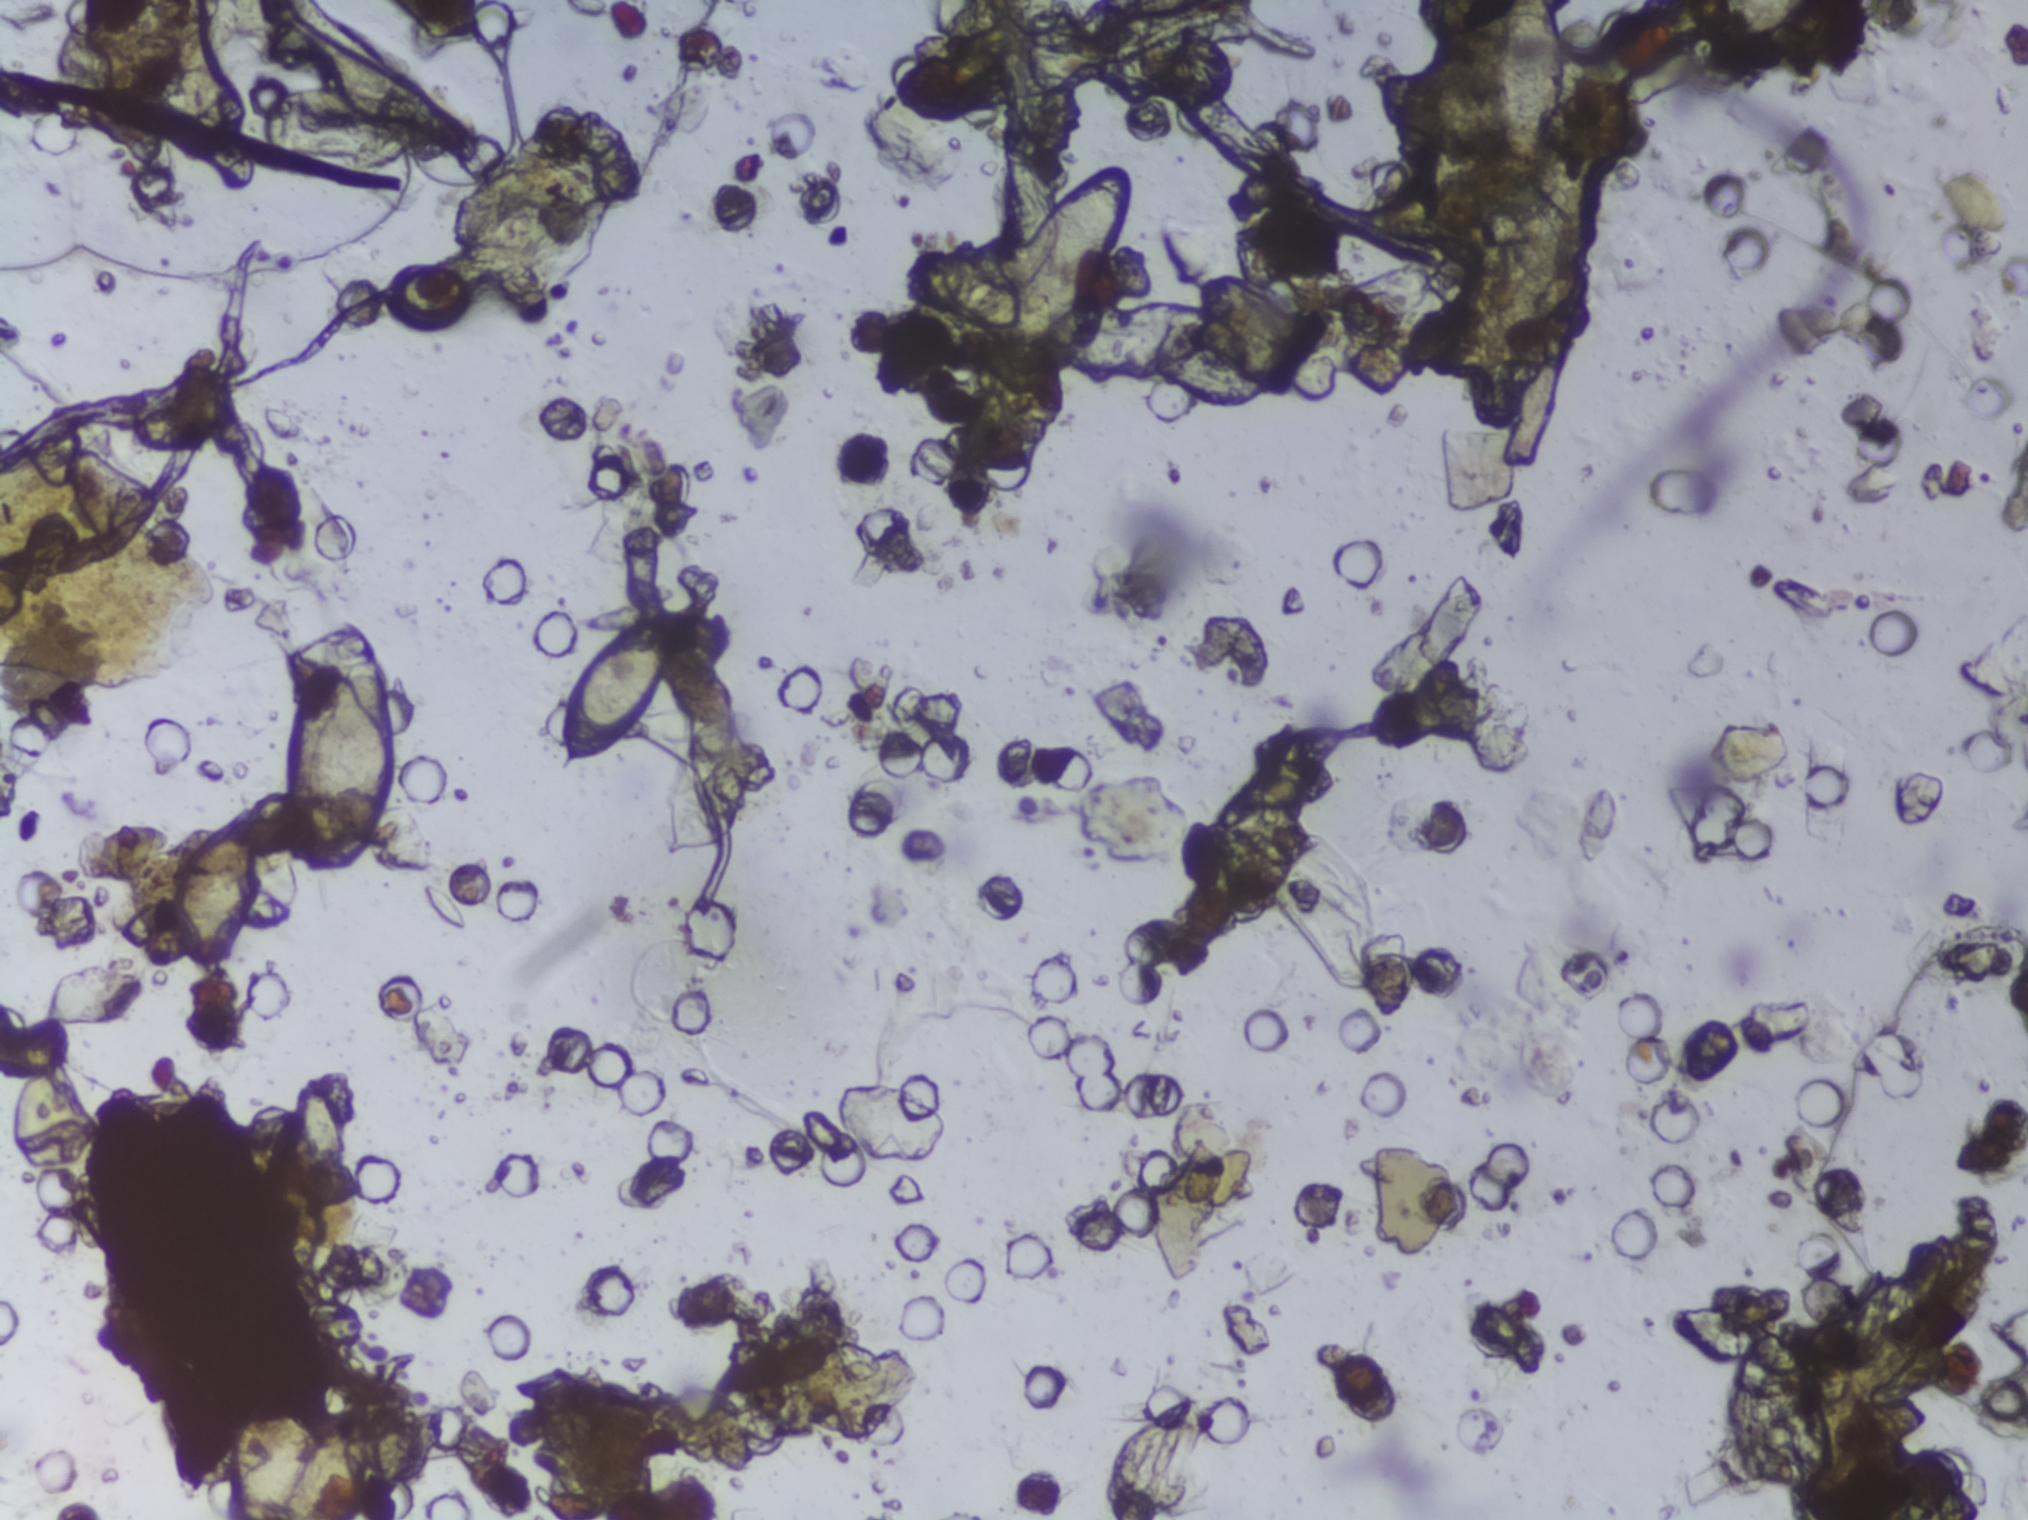
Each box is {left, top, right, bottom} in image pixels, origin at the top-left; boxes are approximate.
Schistosoma eggs are outlined in five areas of this image, listed from left to right: {161, 797, 266, 979}; {276, 609, 406, 884}; {551, 612, 678, 774}; {997, 159, 1131, 349}; {1493, 0, 1572, 183} (reaching the top edge of the frame). An outlined area can hold more than one egg. A marked egg may occasionally be S. mansoni rather than S. haematobium.
Urine filtration membrane under a 4× objective, photographed by an automated digital microscope.